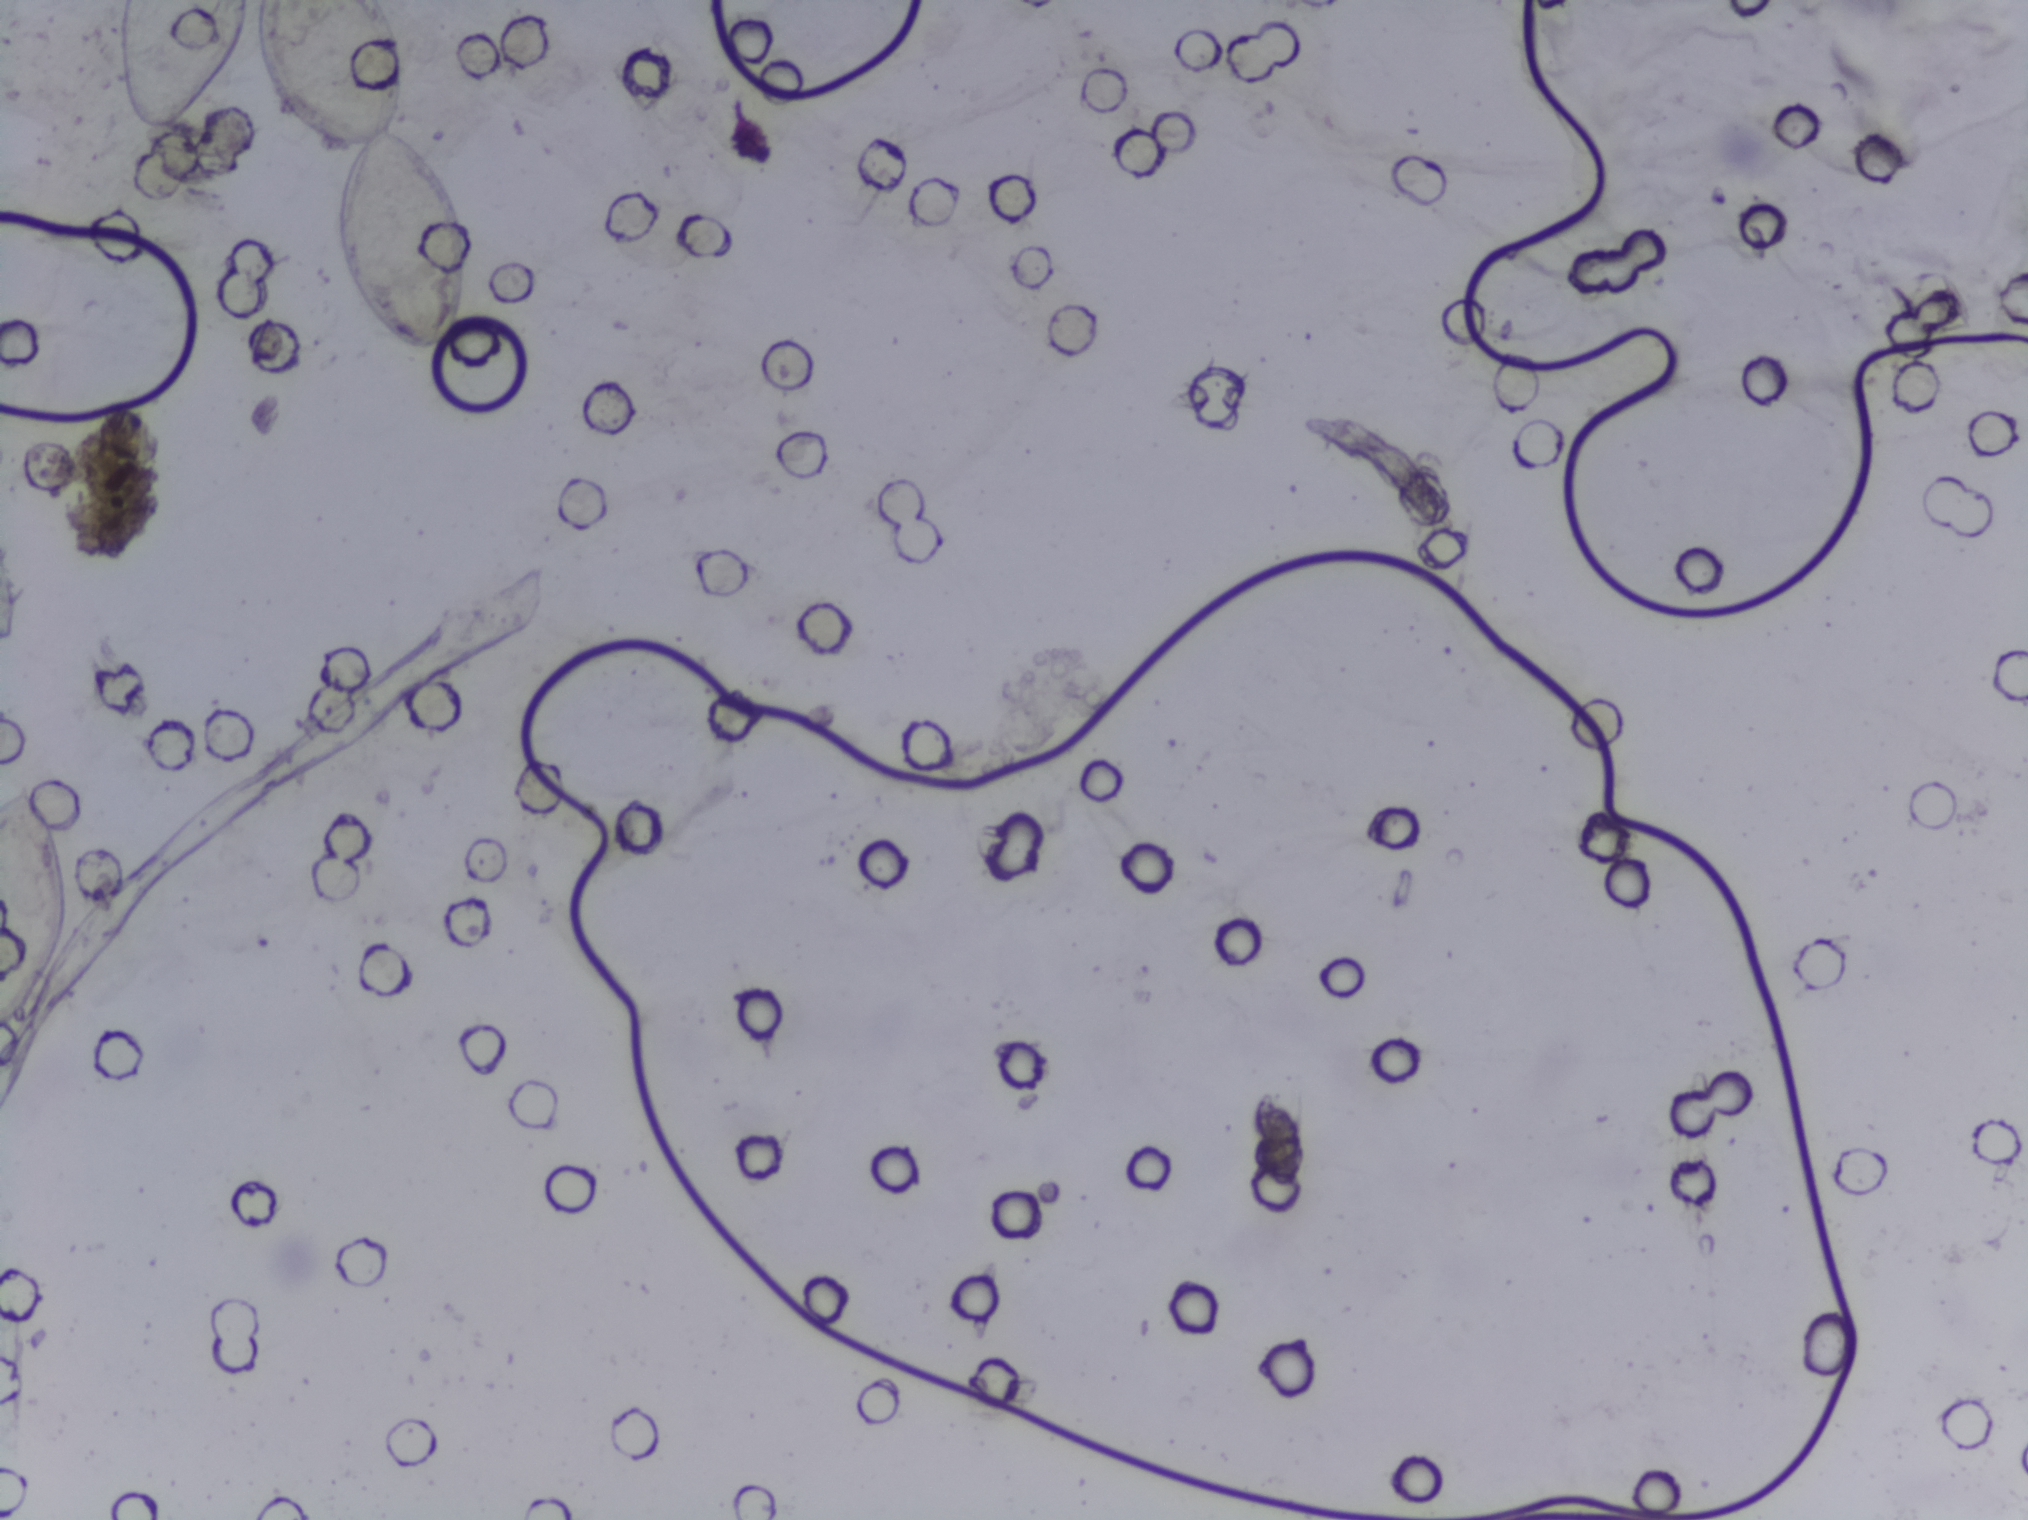
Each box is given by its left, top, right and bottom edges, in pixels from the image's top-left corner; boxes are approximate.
Findings: three areas outlined as Schistosoma eggs. Locations: (left=0, top=774, right=73, bottom=1036) (reaching the left edge of the frame); (left=114, top=0, right=250, bottom=137) (reaching the top edge of the frame); (left=258, top=0, right=480, bottom=356) (reaching the top edge of the frame). An outlined area can hold more than one egg. Any one outlined egg may, rarely, be S. mansoni rather than S. haematobium.
Microscope photograph (4× objective) of a membrane that a urine sample was filtered through.